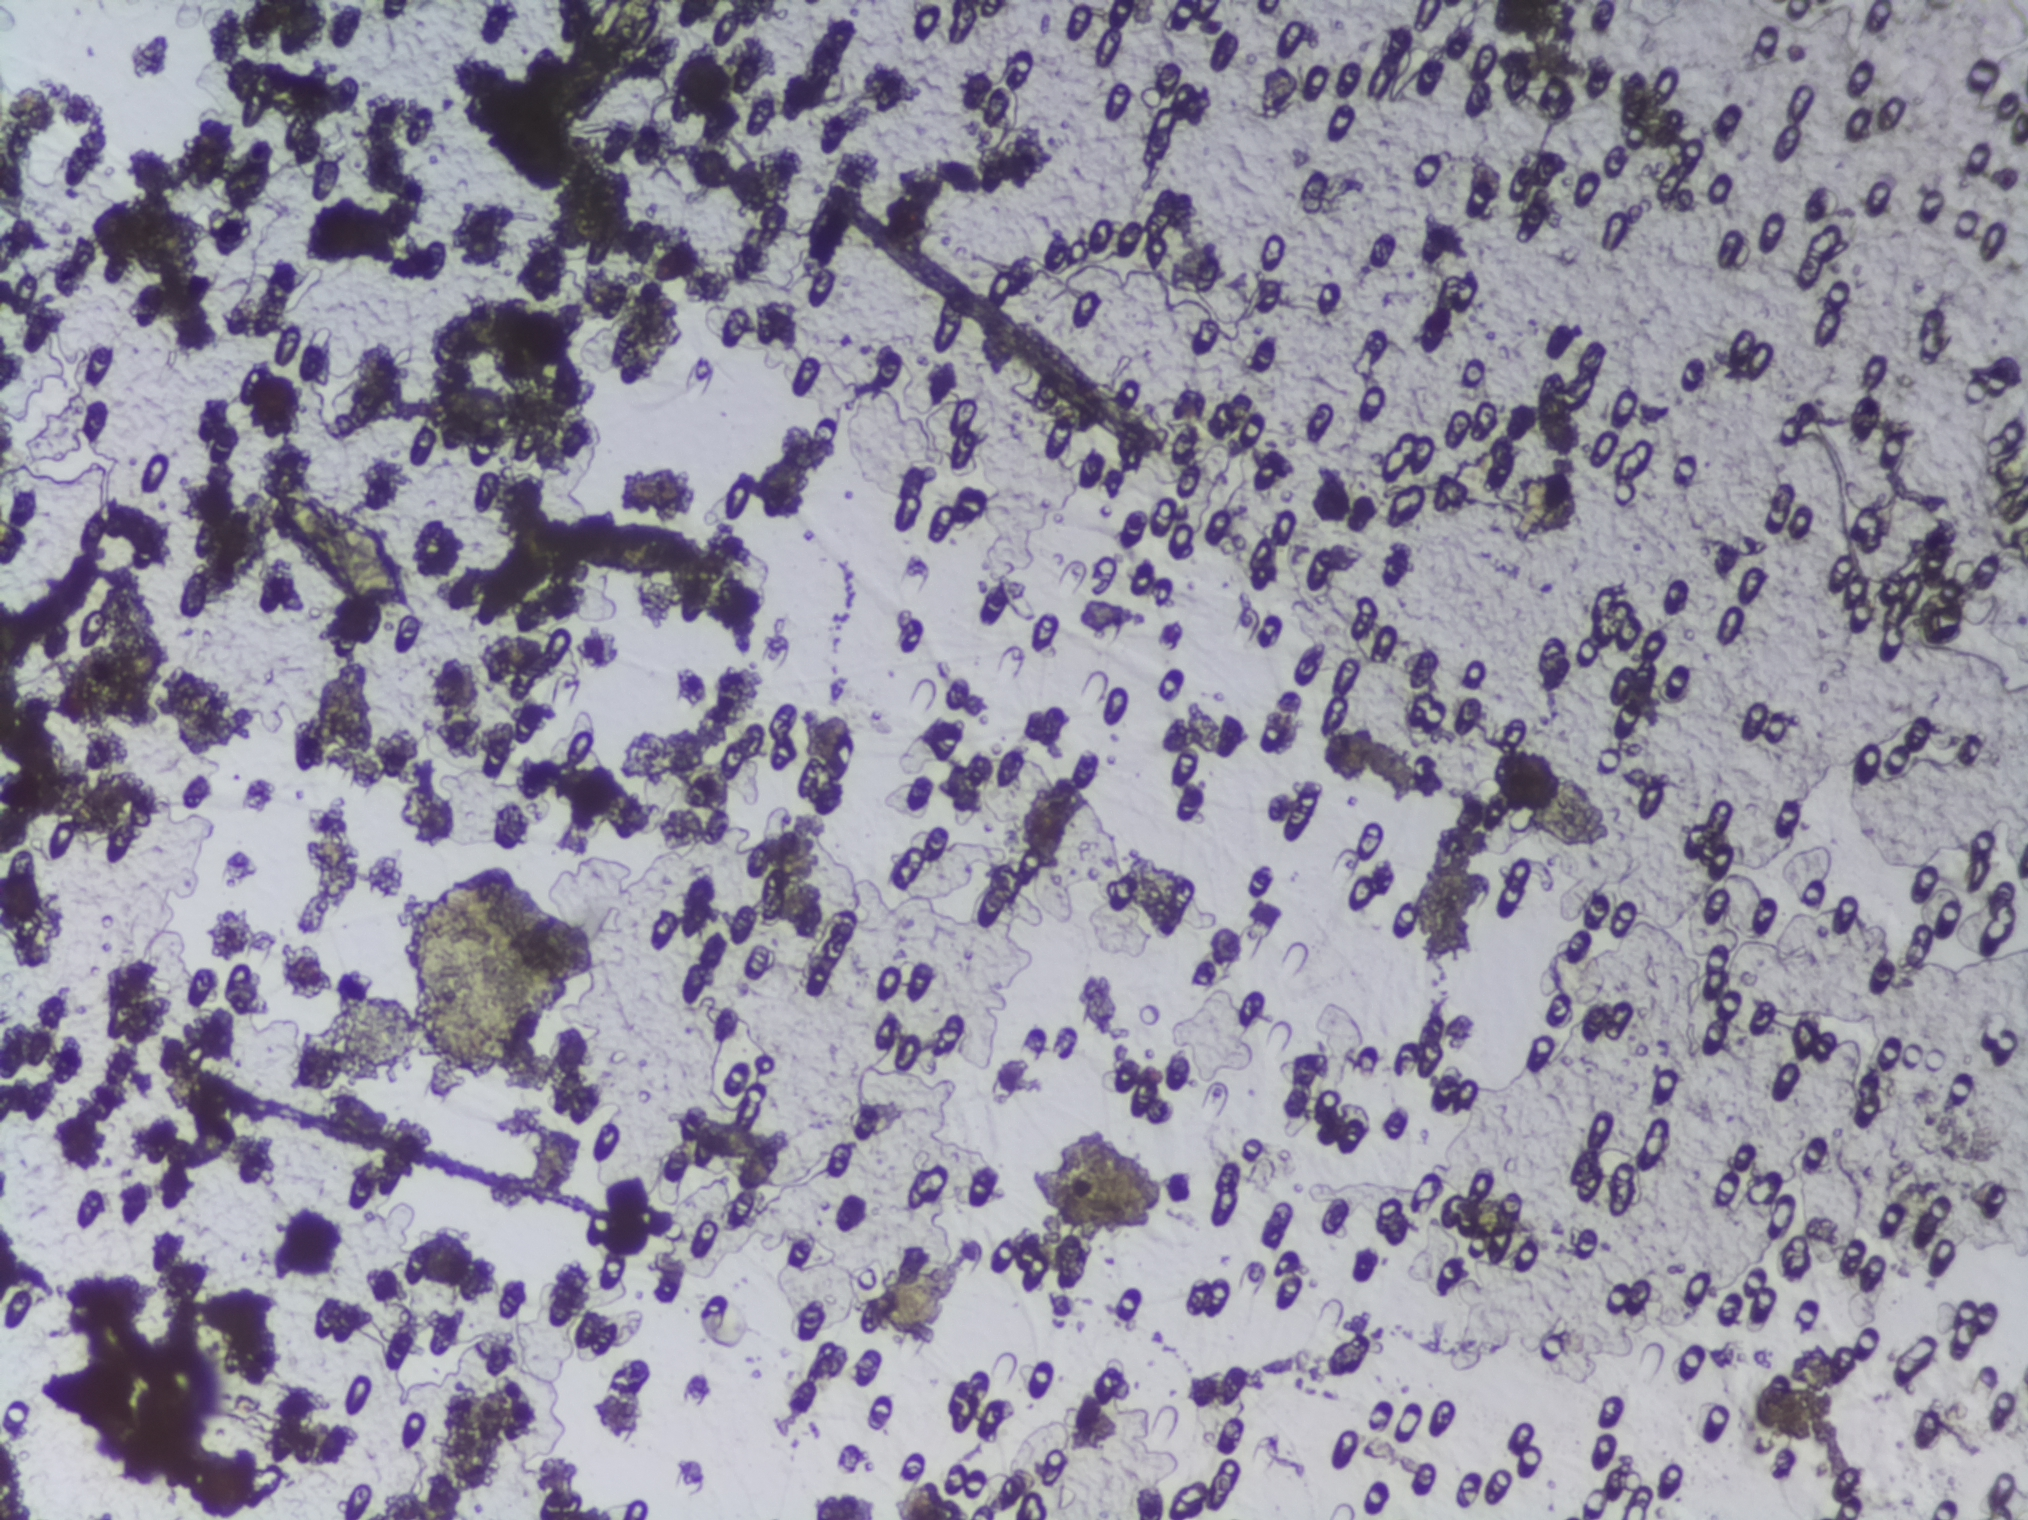
Microscope photograph (4× objective) of a membrane that a urine sample was filtered through.
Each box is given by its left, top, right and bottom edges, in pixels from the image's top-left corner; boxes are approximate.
Schistosoma eggs are outlined in three areas of this image, listed from left to right: (left=256, top=485, right=423, bottom=619); (left=555, top=0, right=670, bottom=119) (reaching the top edge of the frame); (left=566, top=522, right=709, bottom=571). The marked pixels themselves, not the boxes around them, cover about 0.8% of the image. Eggs that touch can end up inside the same outlined area.